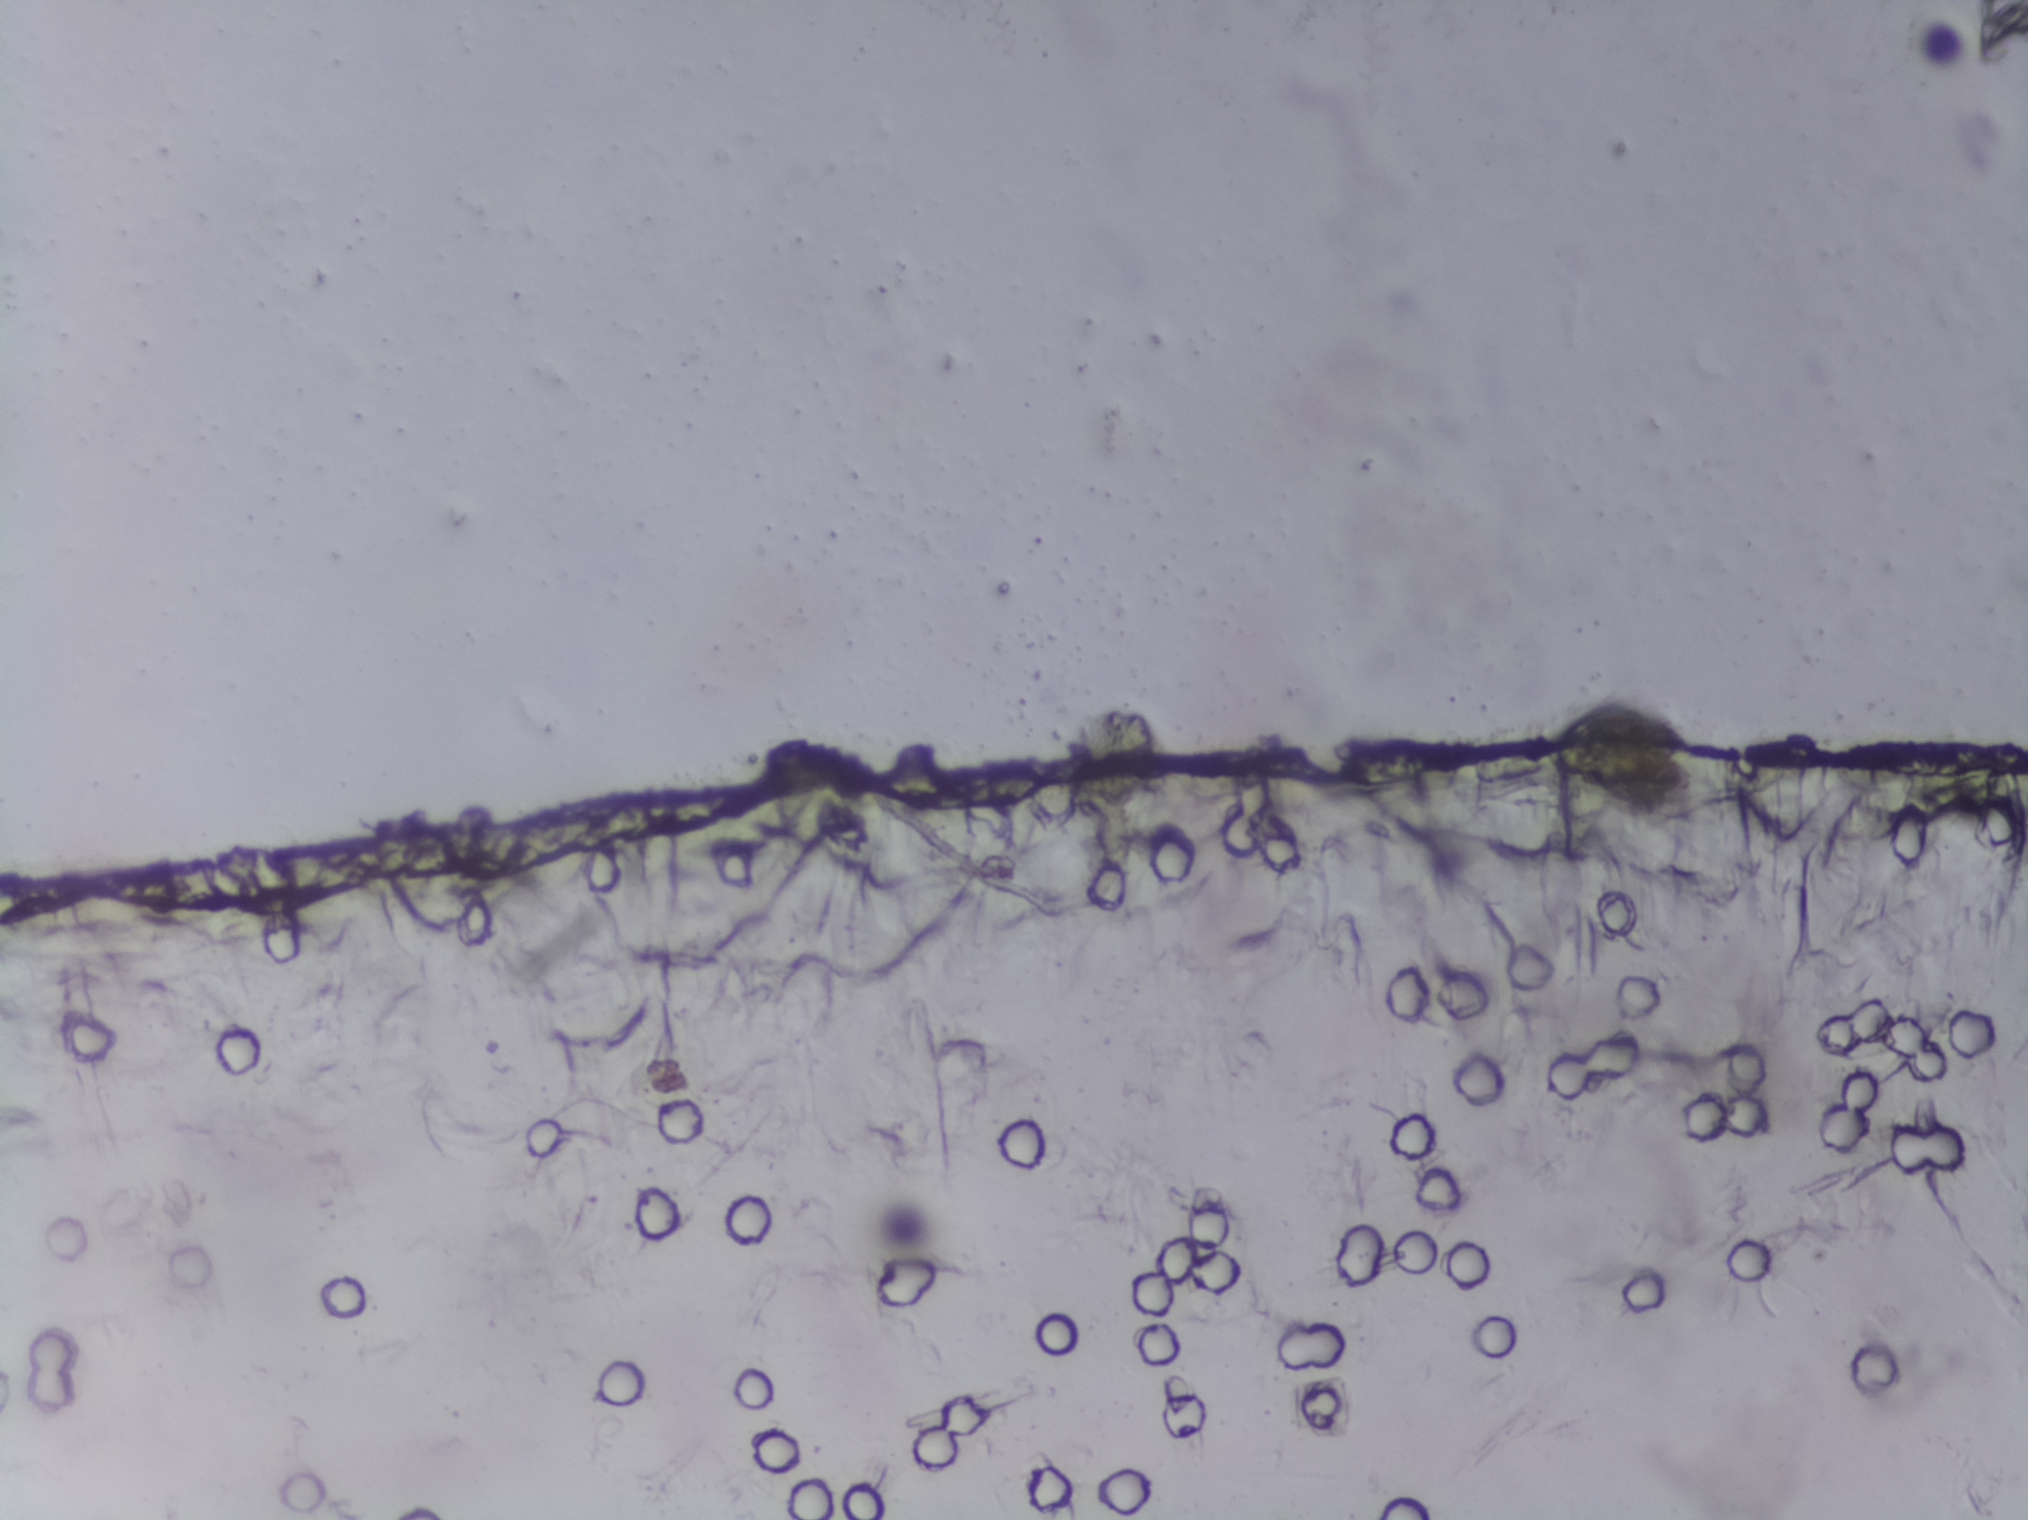
One field of view of a urine filter membrane, 4× objective, 2028 × 1520 pixels.
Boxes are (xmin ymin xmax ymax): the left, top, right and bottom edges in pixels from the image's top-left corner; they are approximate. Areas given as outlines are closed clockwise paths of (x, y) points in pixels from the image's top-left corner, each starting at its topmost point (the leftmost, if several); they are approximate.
The expert annotation outlines no Schistosoma egg in this image.